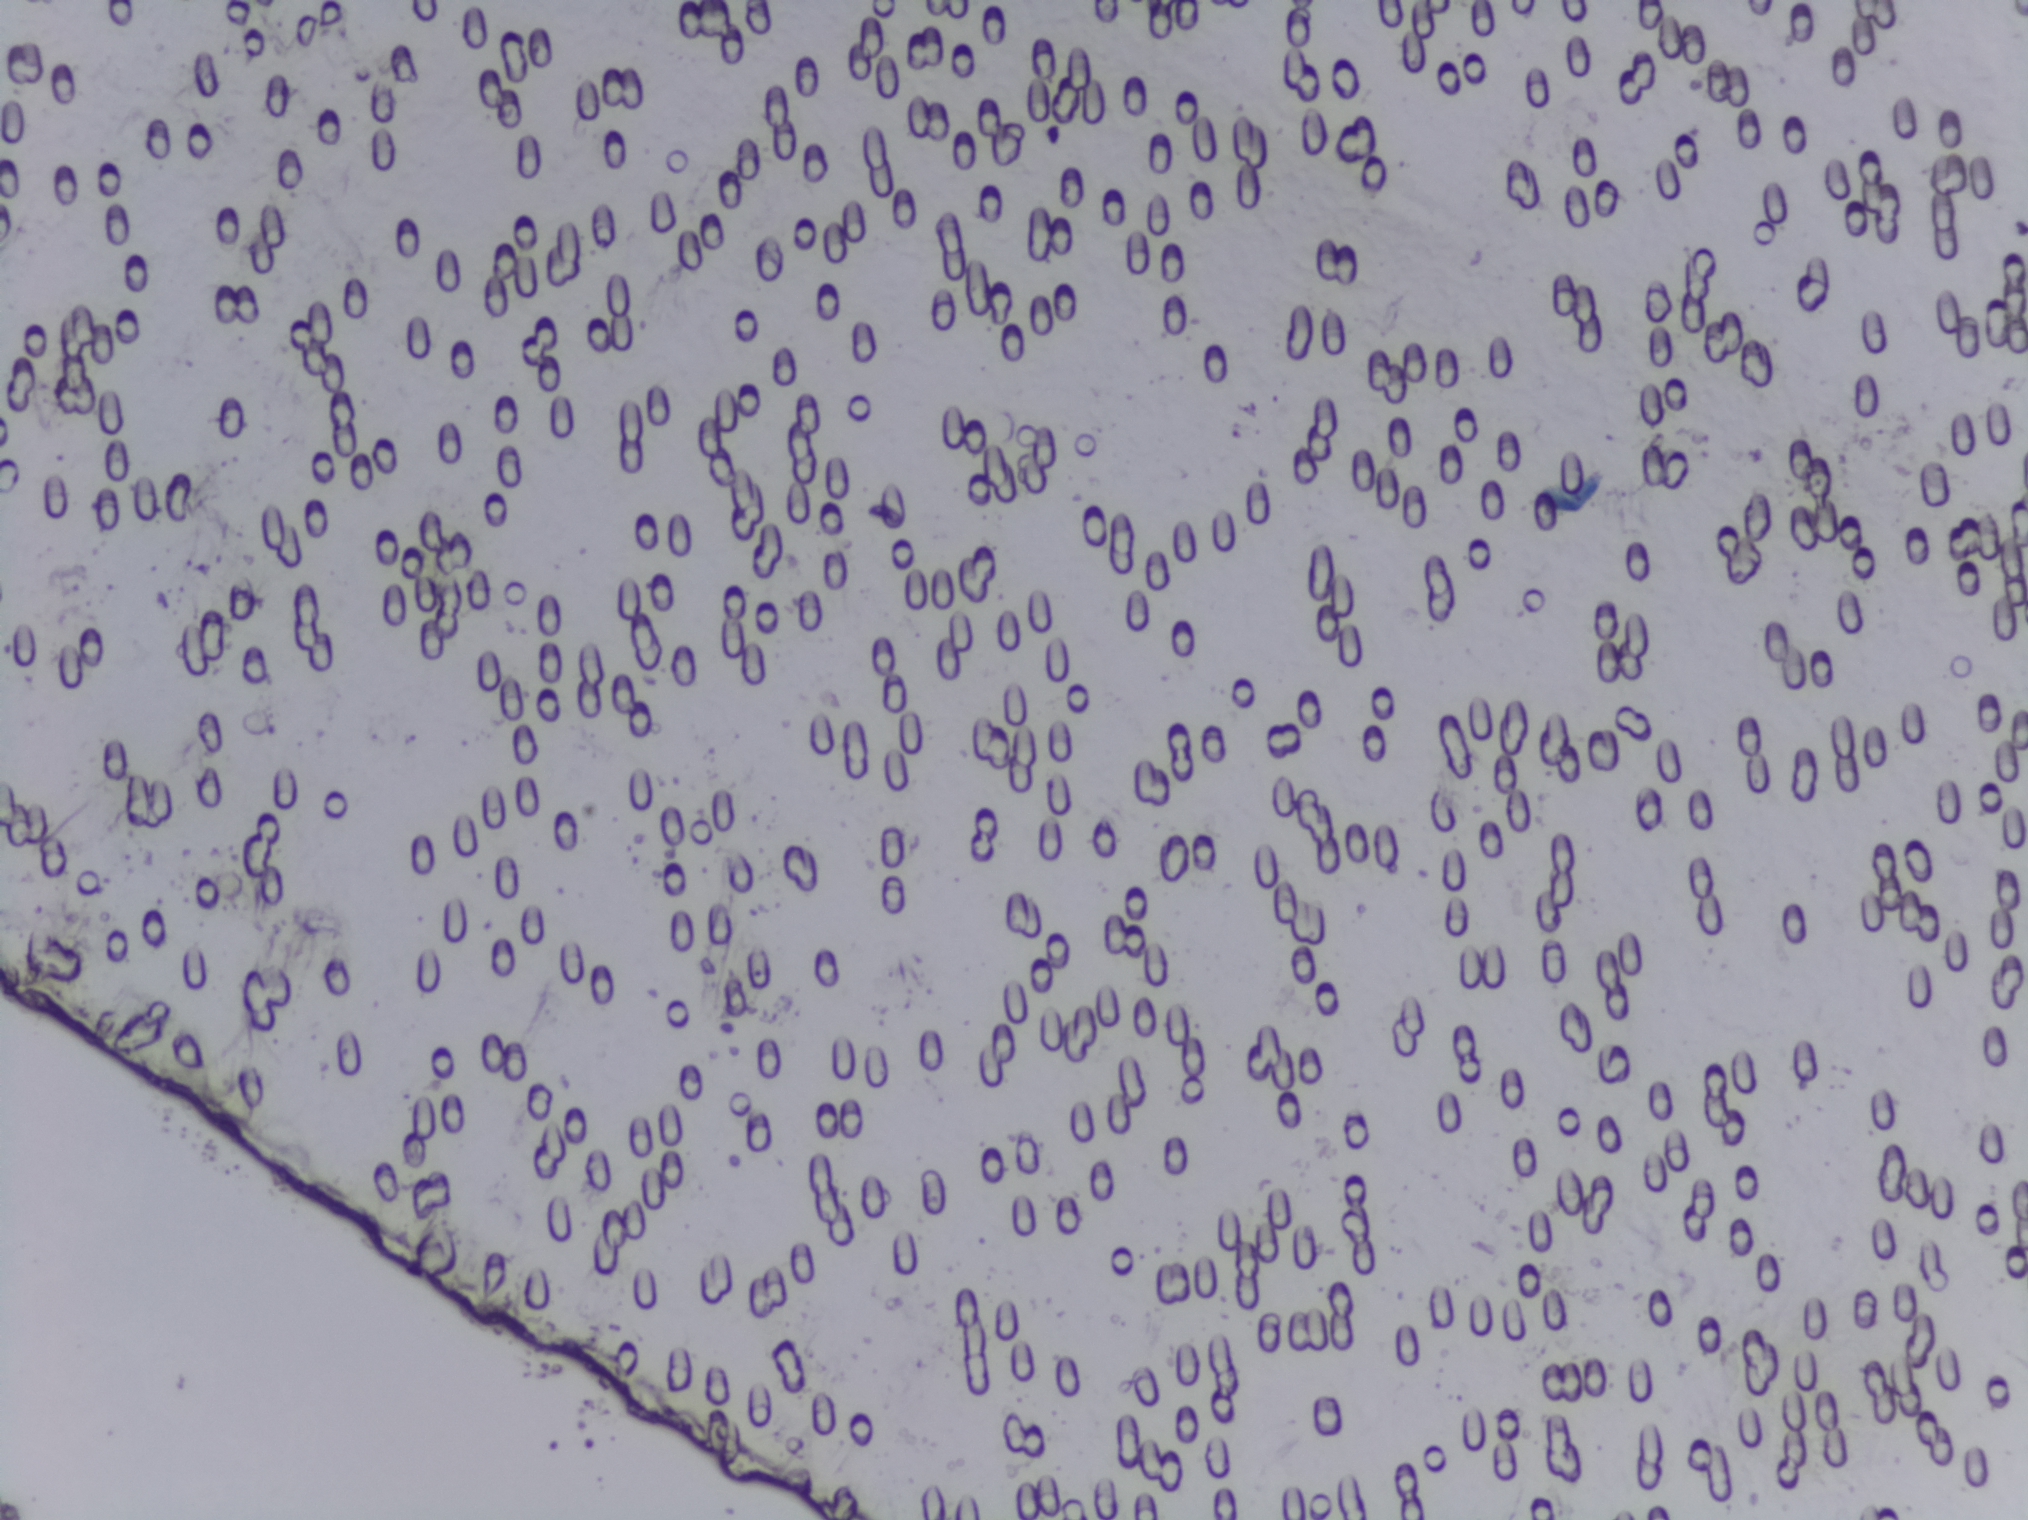
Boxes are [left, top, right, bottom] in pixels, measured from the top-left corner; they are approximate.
Schistosoma eggs: none outlined.
Photograph from an automated digital microscope: urine filter membrane, 4× objective.